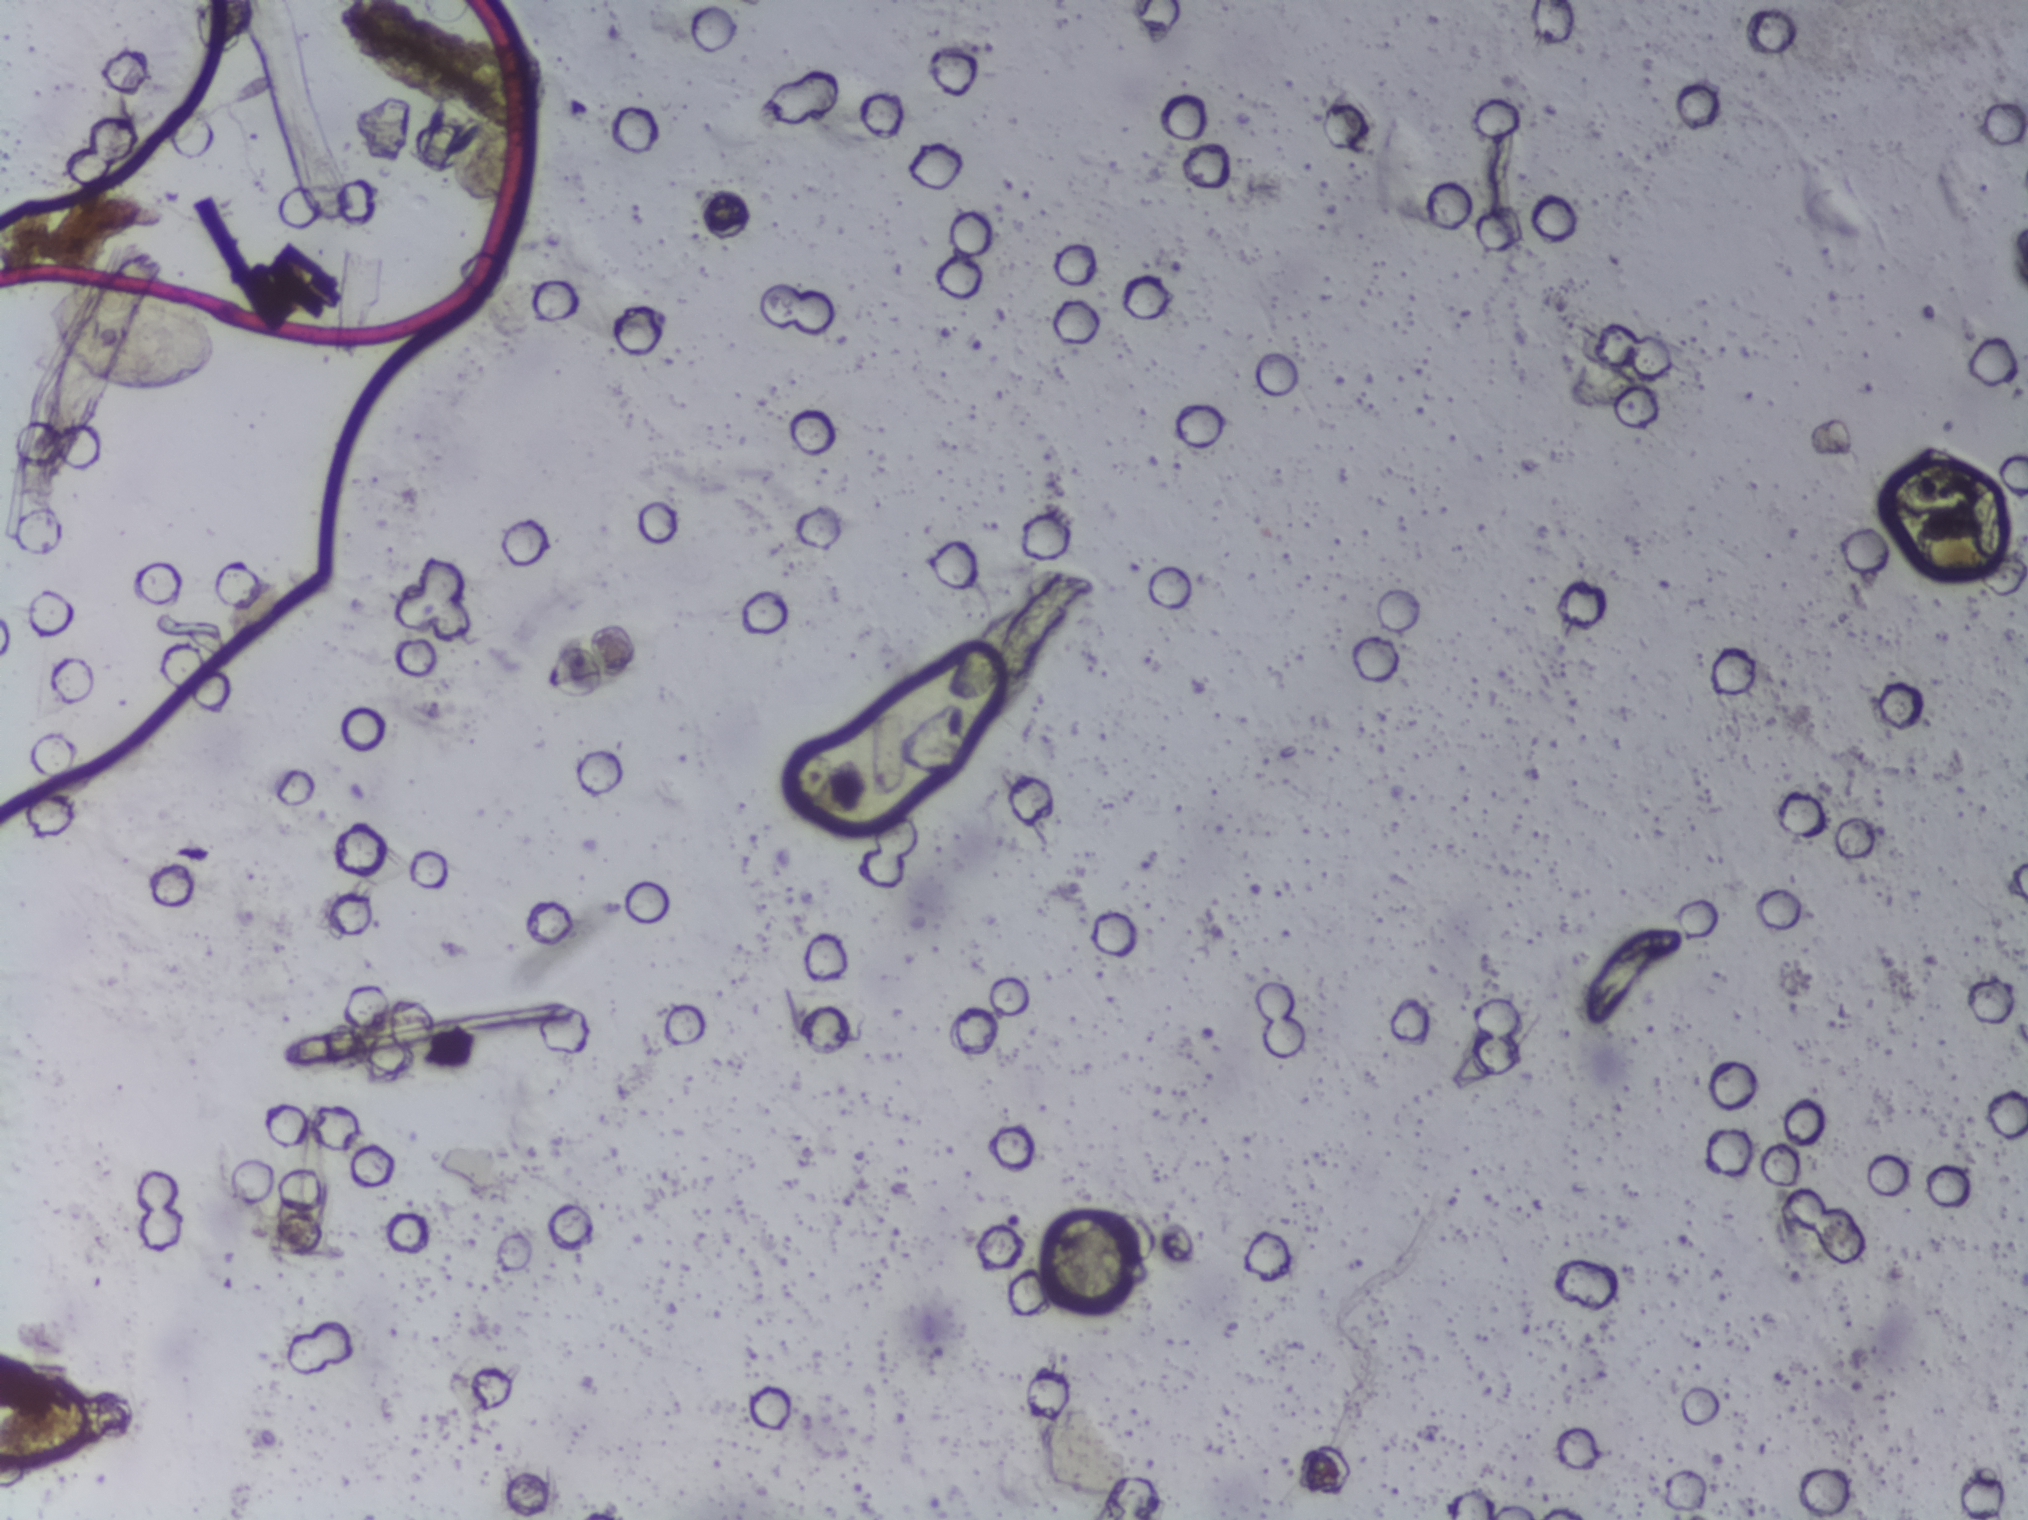
Urine filtration membrane under a 4× objective, photographed by an automated digital microscope.
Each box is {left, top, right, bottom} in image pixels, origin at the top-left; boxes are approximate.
Outlined Schistosoma egg areas:
1. {44, 279, 217, 391}
The marked pixels themselves, not the box around them, cover about 0.5% of the image. Eggs that touch can end up inside the same outlined area.